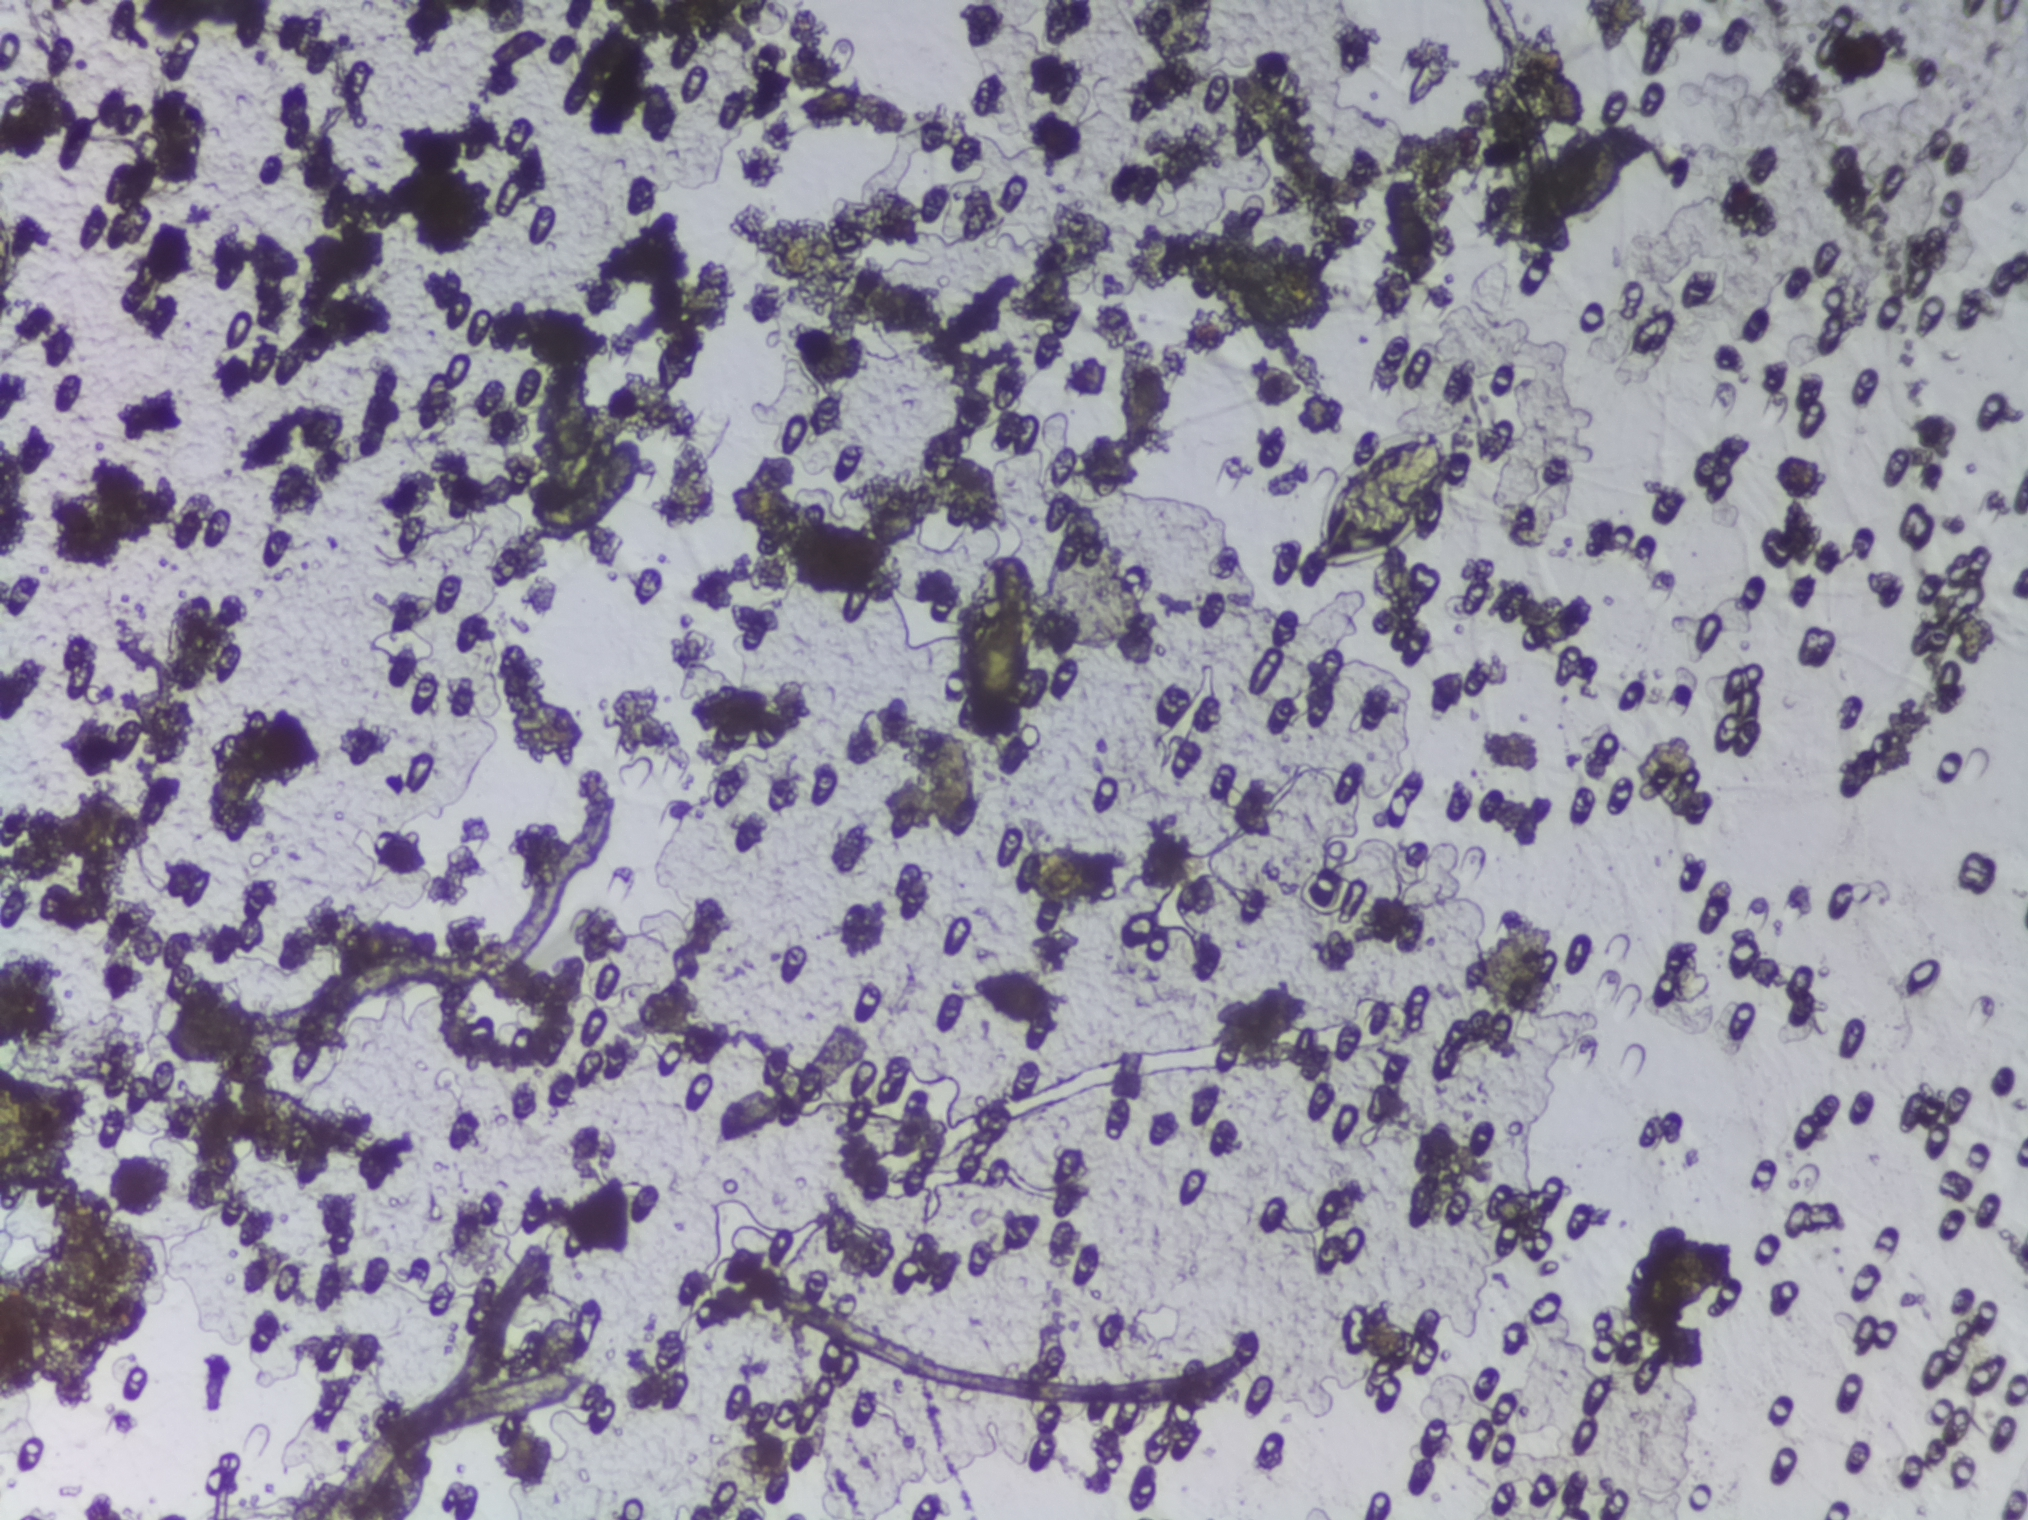
Microscope photograph (4× objective) of a membrane that a urine sample was filtered through.
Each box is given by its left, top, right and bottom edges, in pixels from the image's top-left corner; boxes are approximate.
Schistosoma eggs are outlined in two areas of this image, listed from left to right: (left=955, top=554, right=1040, bottom=745) and (left=1308, top=426, right=1452, bottom=570). Eggs that touch can end up inside the same outlined area.